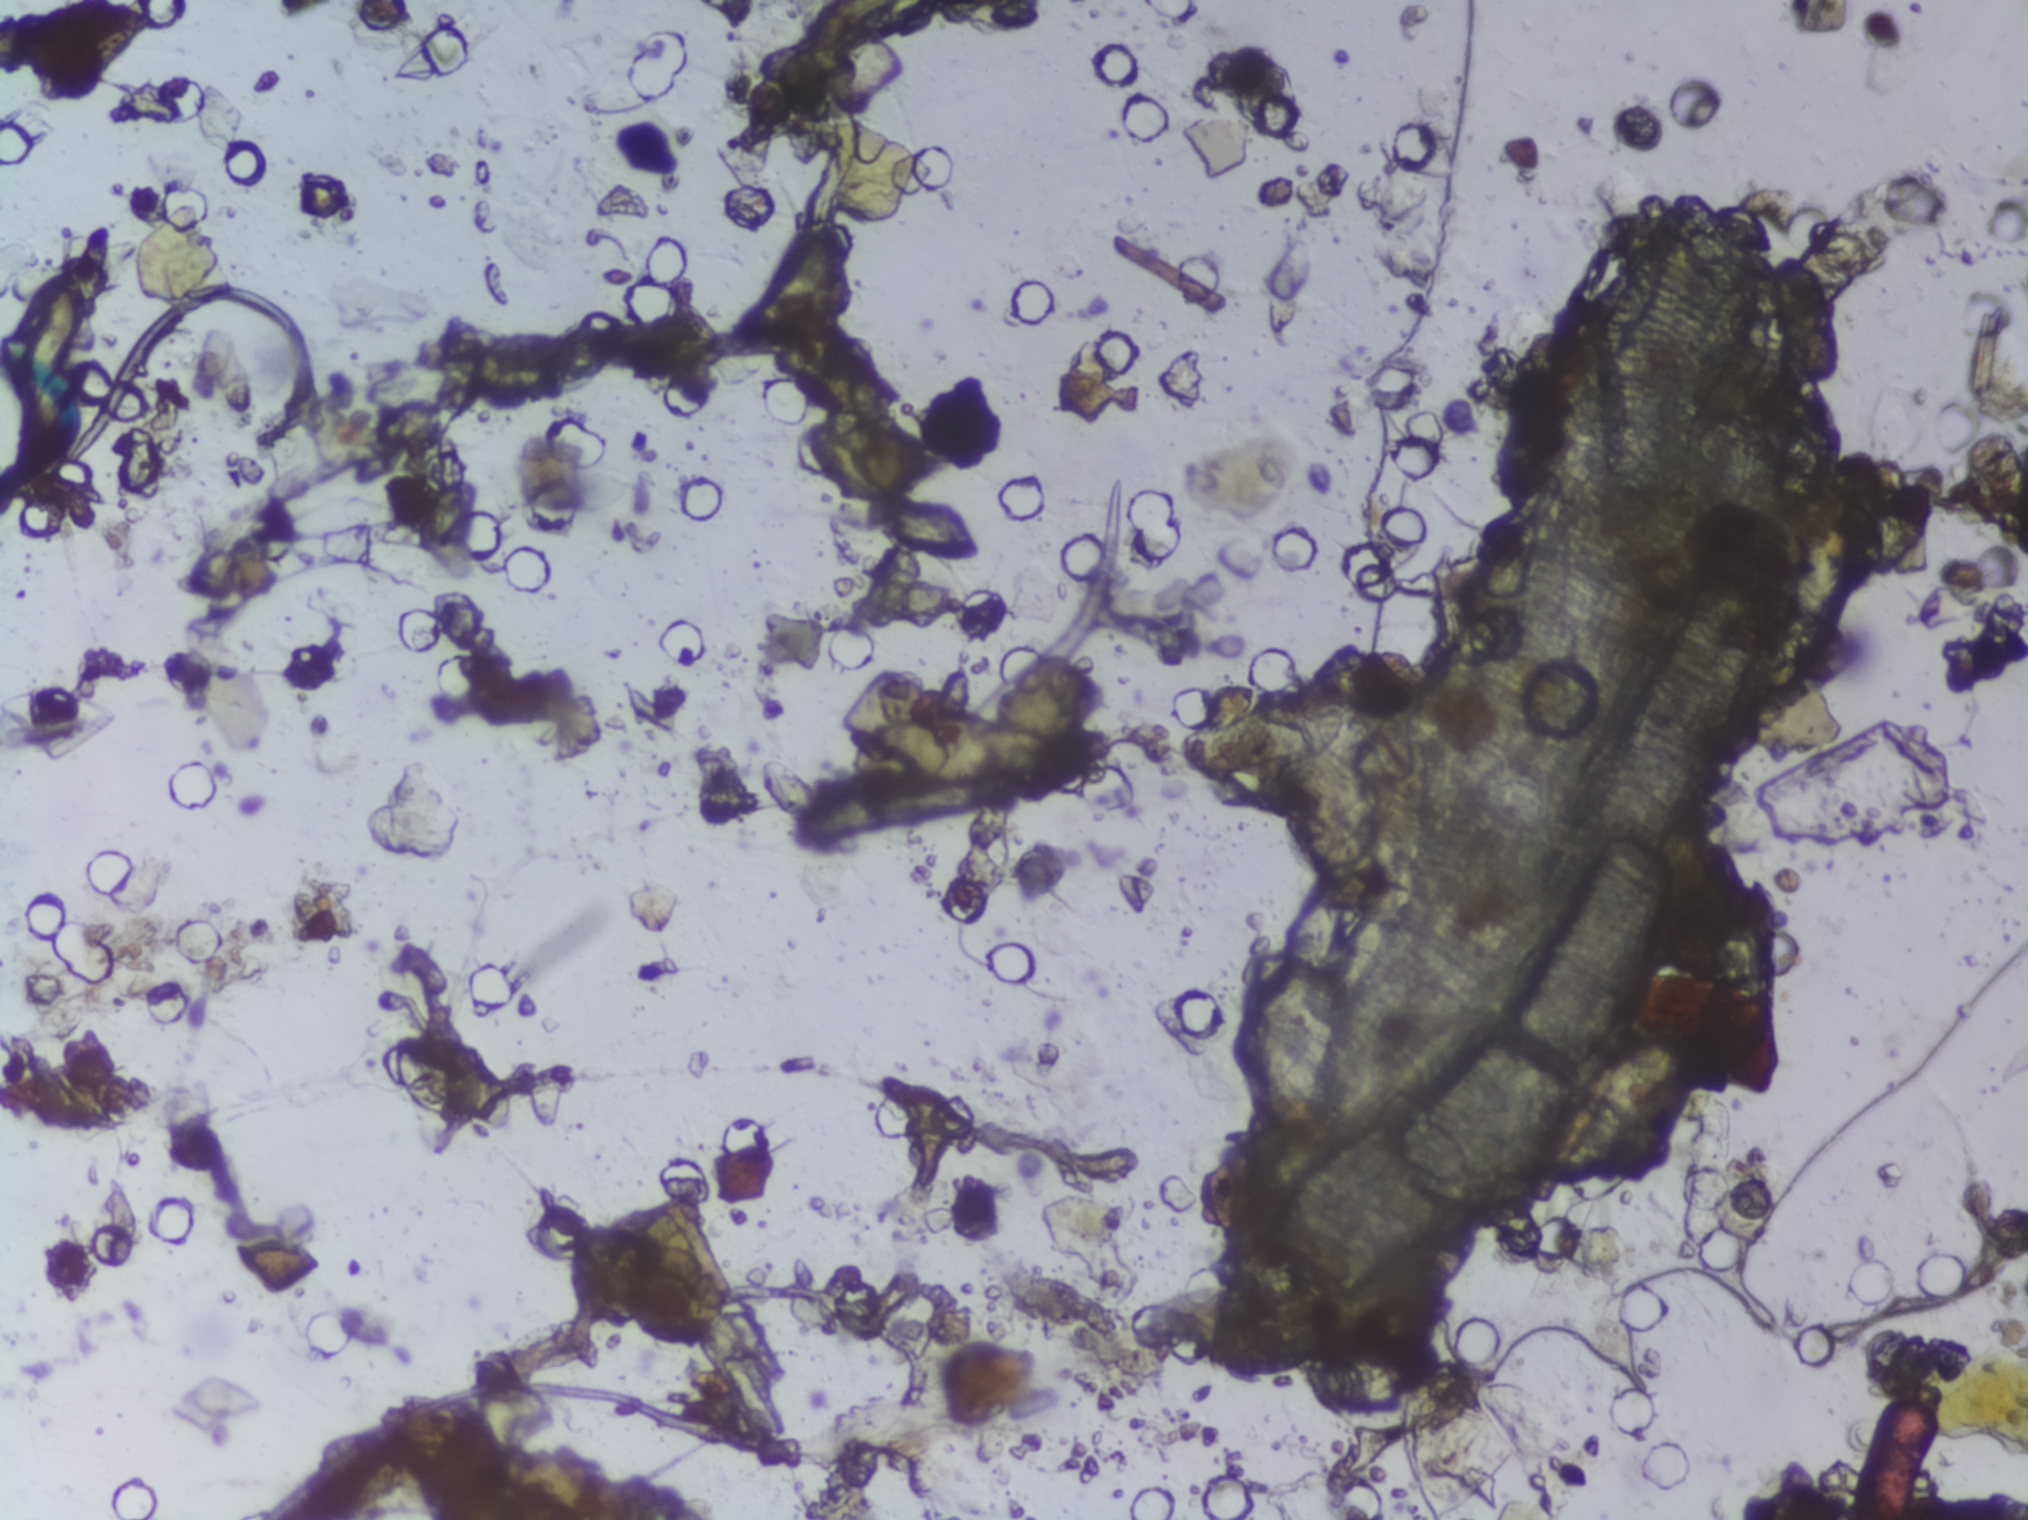
Urine filtration membrane under a 4× objective, photographed by an automated digital microscope. Field of view: about 1.5 mm wide and 1.1 mm high.
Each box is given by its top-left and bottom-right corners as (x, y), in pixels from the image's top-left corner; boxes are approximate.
Schistosoma eggs, outlined areas: top-left (861, 709), bottom-right (1074, 780). About 0.3% of the image's pixels are marked (the marked pixels themselves, not the box around them). A single outlined area may contain several eggs.